Photomicrograph of a urine filtration membrane, 4× objective. Field of view: about 1.5 mm wide and 1.1 mm high.
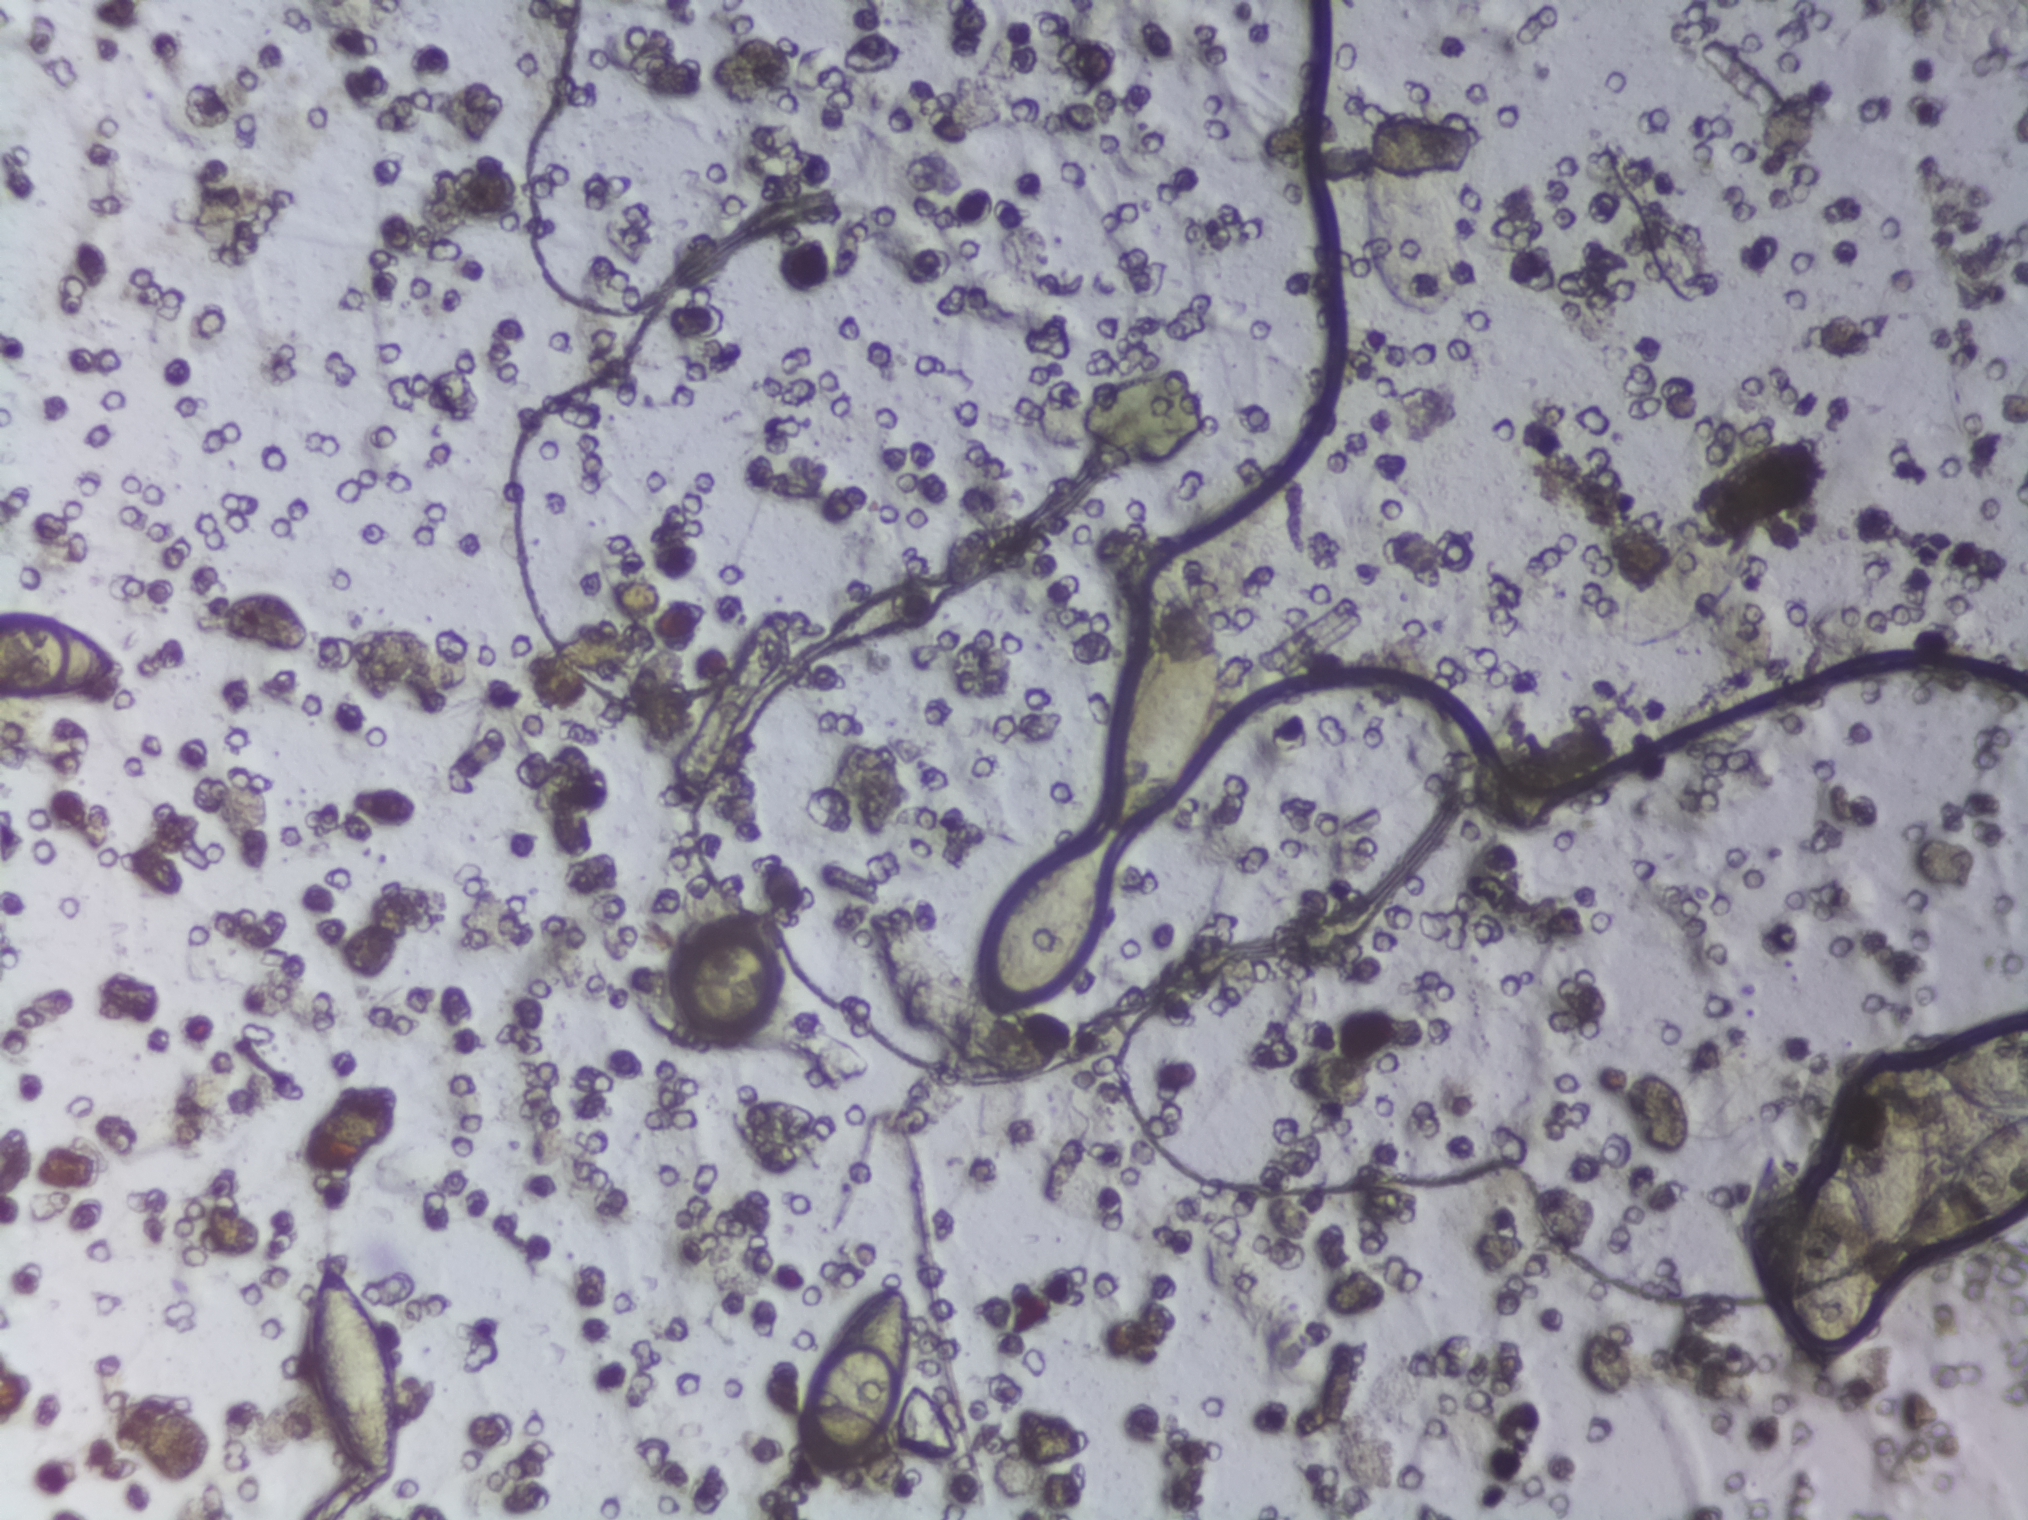
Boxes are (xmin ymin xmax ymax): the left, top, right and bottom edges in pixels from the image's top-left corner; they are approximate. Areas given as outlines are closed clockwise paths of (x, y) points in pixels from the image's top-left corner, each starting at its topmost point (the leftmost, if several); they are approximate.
Schistosoma eggs, outlined areas: box (xmin=0 ymin=606 xmax=125 ymax=704) (reaching the left edge of the frame); box (xmin=305 ymin=1250 xmax=400 ymax=1490); box (xmin=801 ymin=1287 xmax=913 ymax=1492); box (xmin=979 ymin=840 xmax=1106 ymax=1021); box (xmin=1104 ymin=638 xmax=1230 ymax=837); box (xmin=1360 ymin=121 xmax=1467 ymax=321); box (xmin=1618 ymin=509 xmax=1751 ymax=652); outline (2027, 1015), (2027, 1216), (1954, 1248), (1907, 1252), (1890, 1294), (1870, 1295), (1855, 1350), (1831, 1376), (1817, 1372), (1767, 1313), (1738, 1246), (1745, 1193), (1767, 1150), (1784, 1156), (1804, 1183), (1819, 1148), (1837, 1149), (1834, 1100), (1840, 1083), (1880, 1031), (1892, 1039), (1885, 1038), (1890, 1047), (1914, 1050), (1915, 1042), (1957, 1028) (eggs clustered together; reaching the right edge of the frame). Eggs that touch can end up inside the same outlined area.